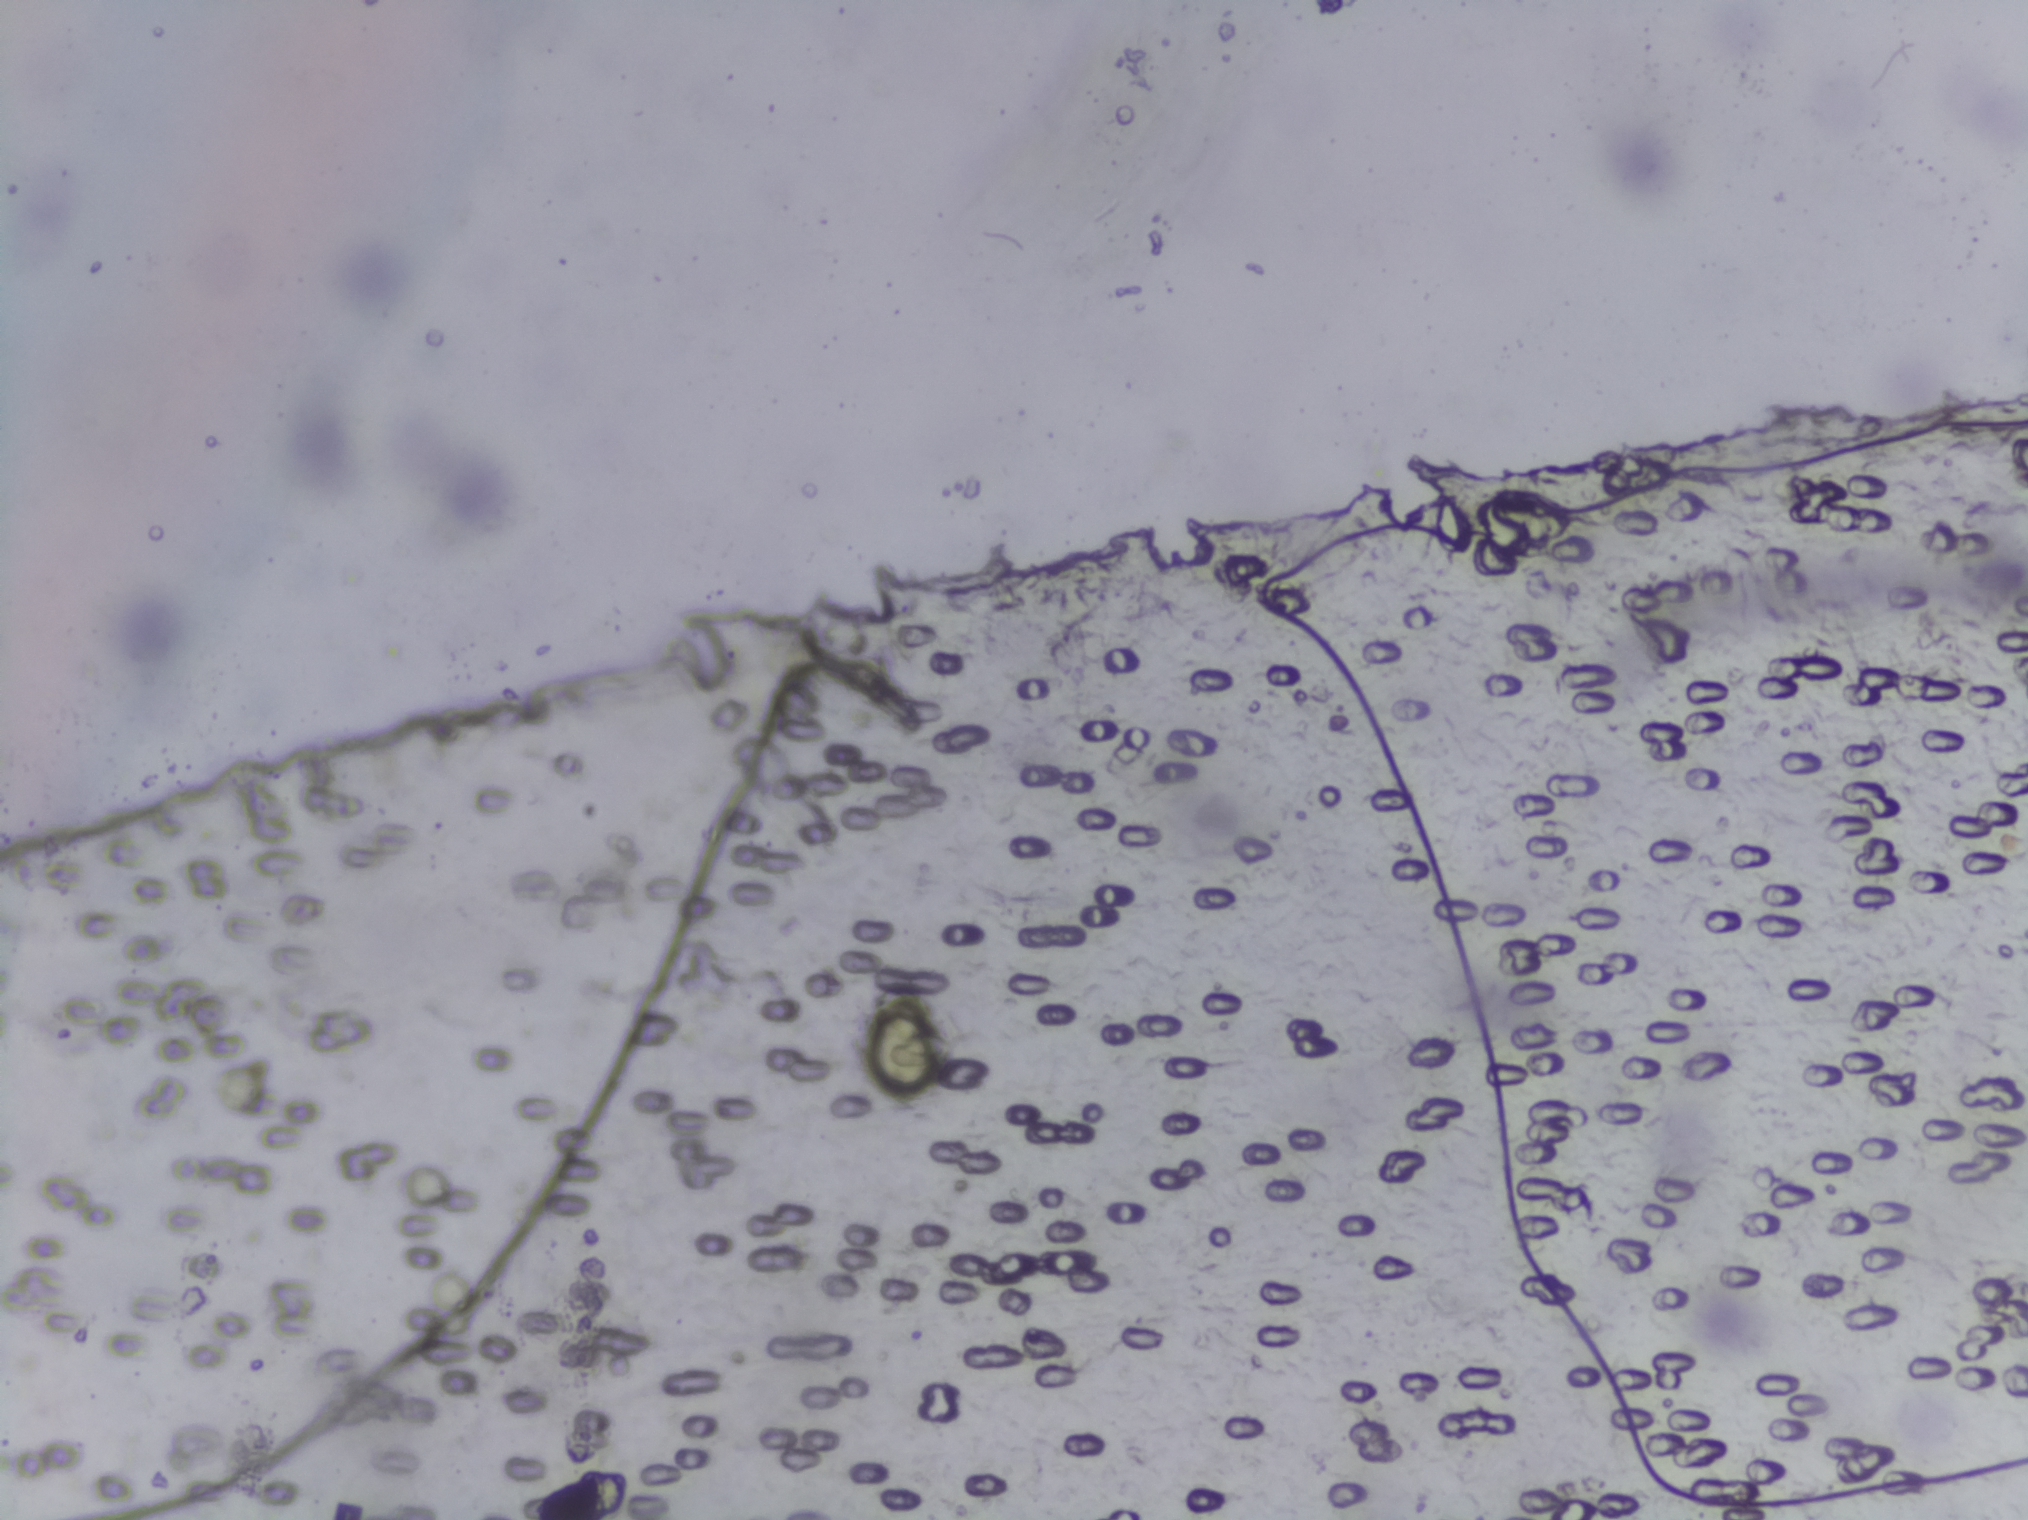
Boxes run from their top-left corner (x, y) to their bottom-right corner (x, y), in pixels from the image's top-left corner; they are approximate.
No Schistosoma egg is outlined in this image's expert annotation.
Urine filtration membrane under a 4× objective, photographed by an automated digital microscope.